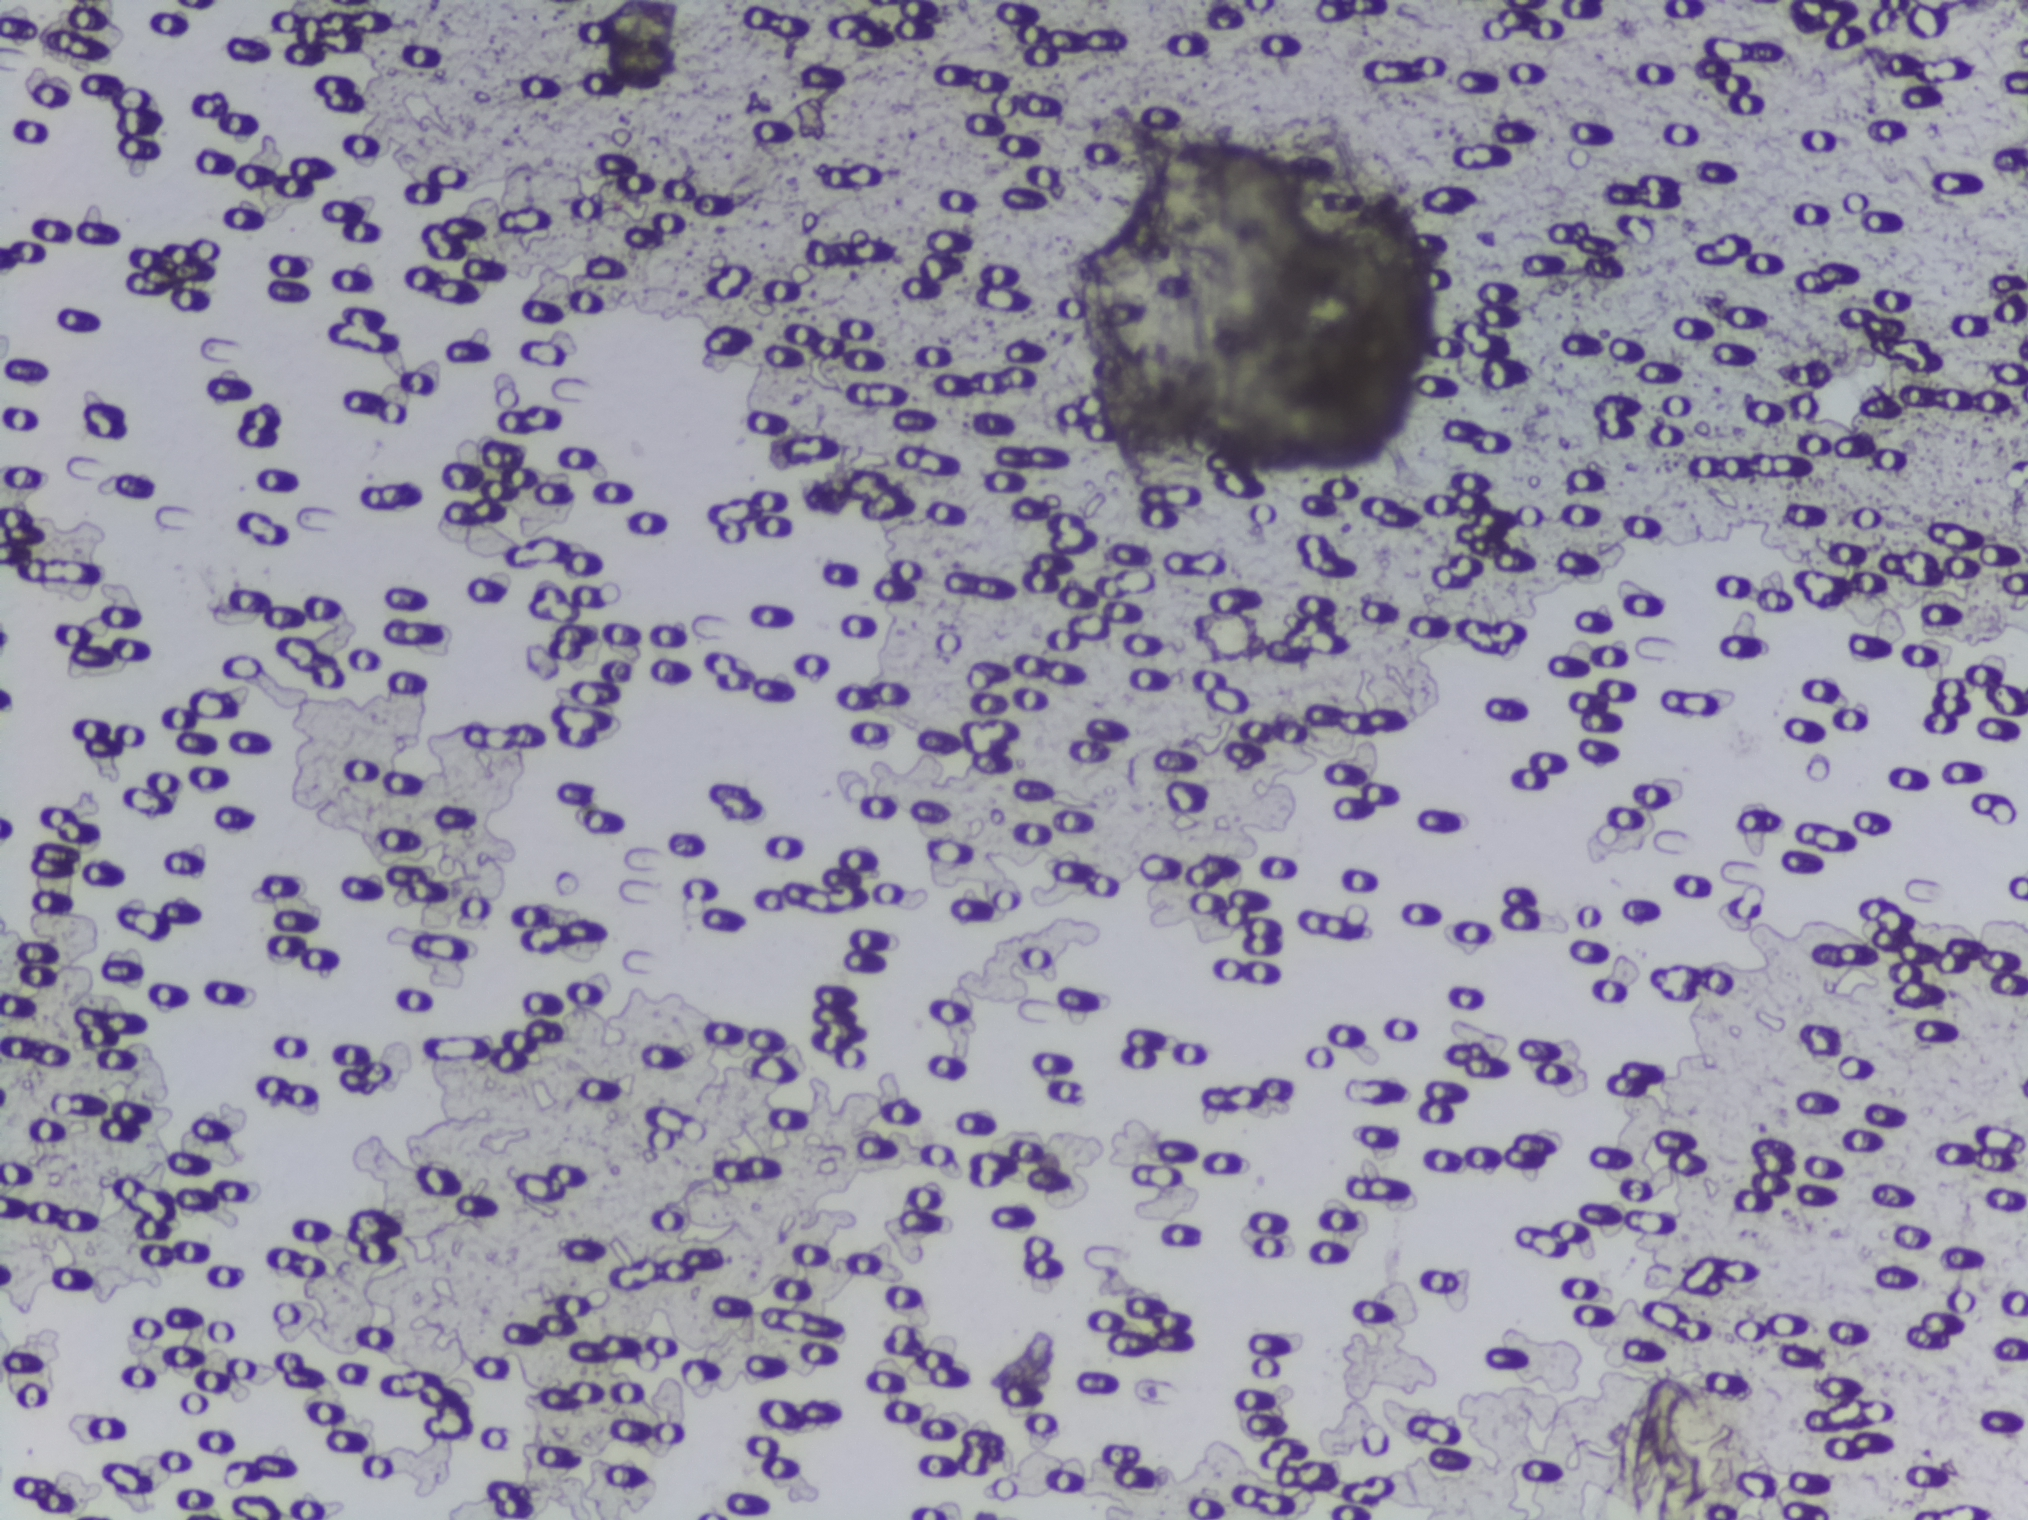
Urine filtration membrane under a 4× objective, photographed by an automated digital microscope.
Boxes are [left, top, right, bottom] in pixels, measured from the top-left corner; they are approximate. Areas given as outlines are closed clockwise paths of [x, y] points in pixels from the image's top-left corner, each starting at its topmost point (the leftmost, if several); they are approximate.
No Schistosoma egg is outlined in this image's expert annotation.